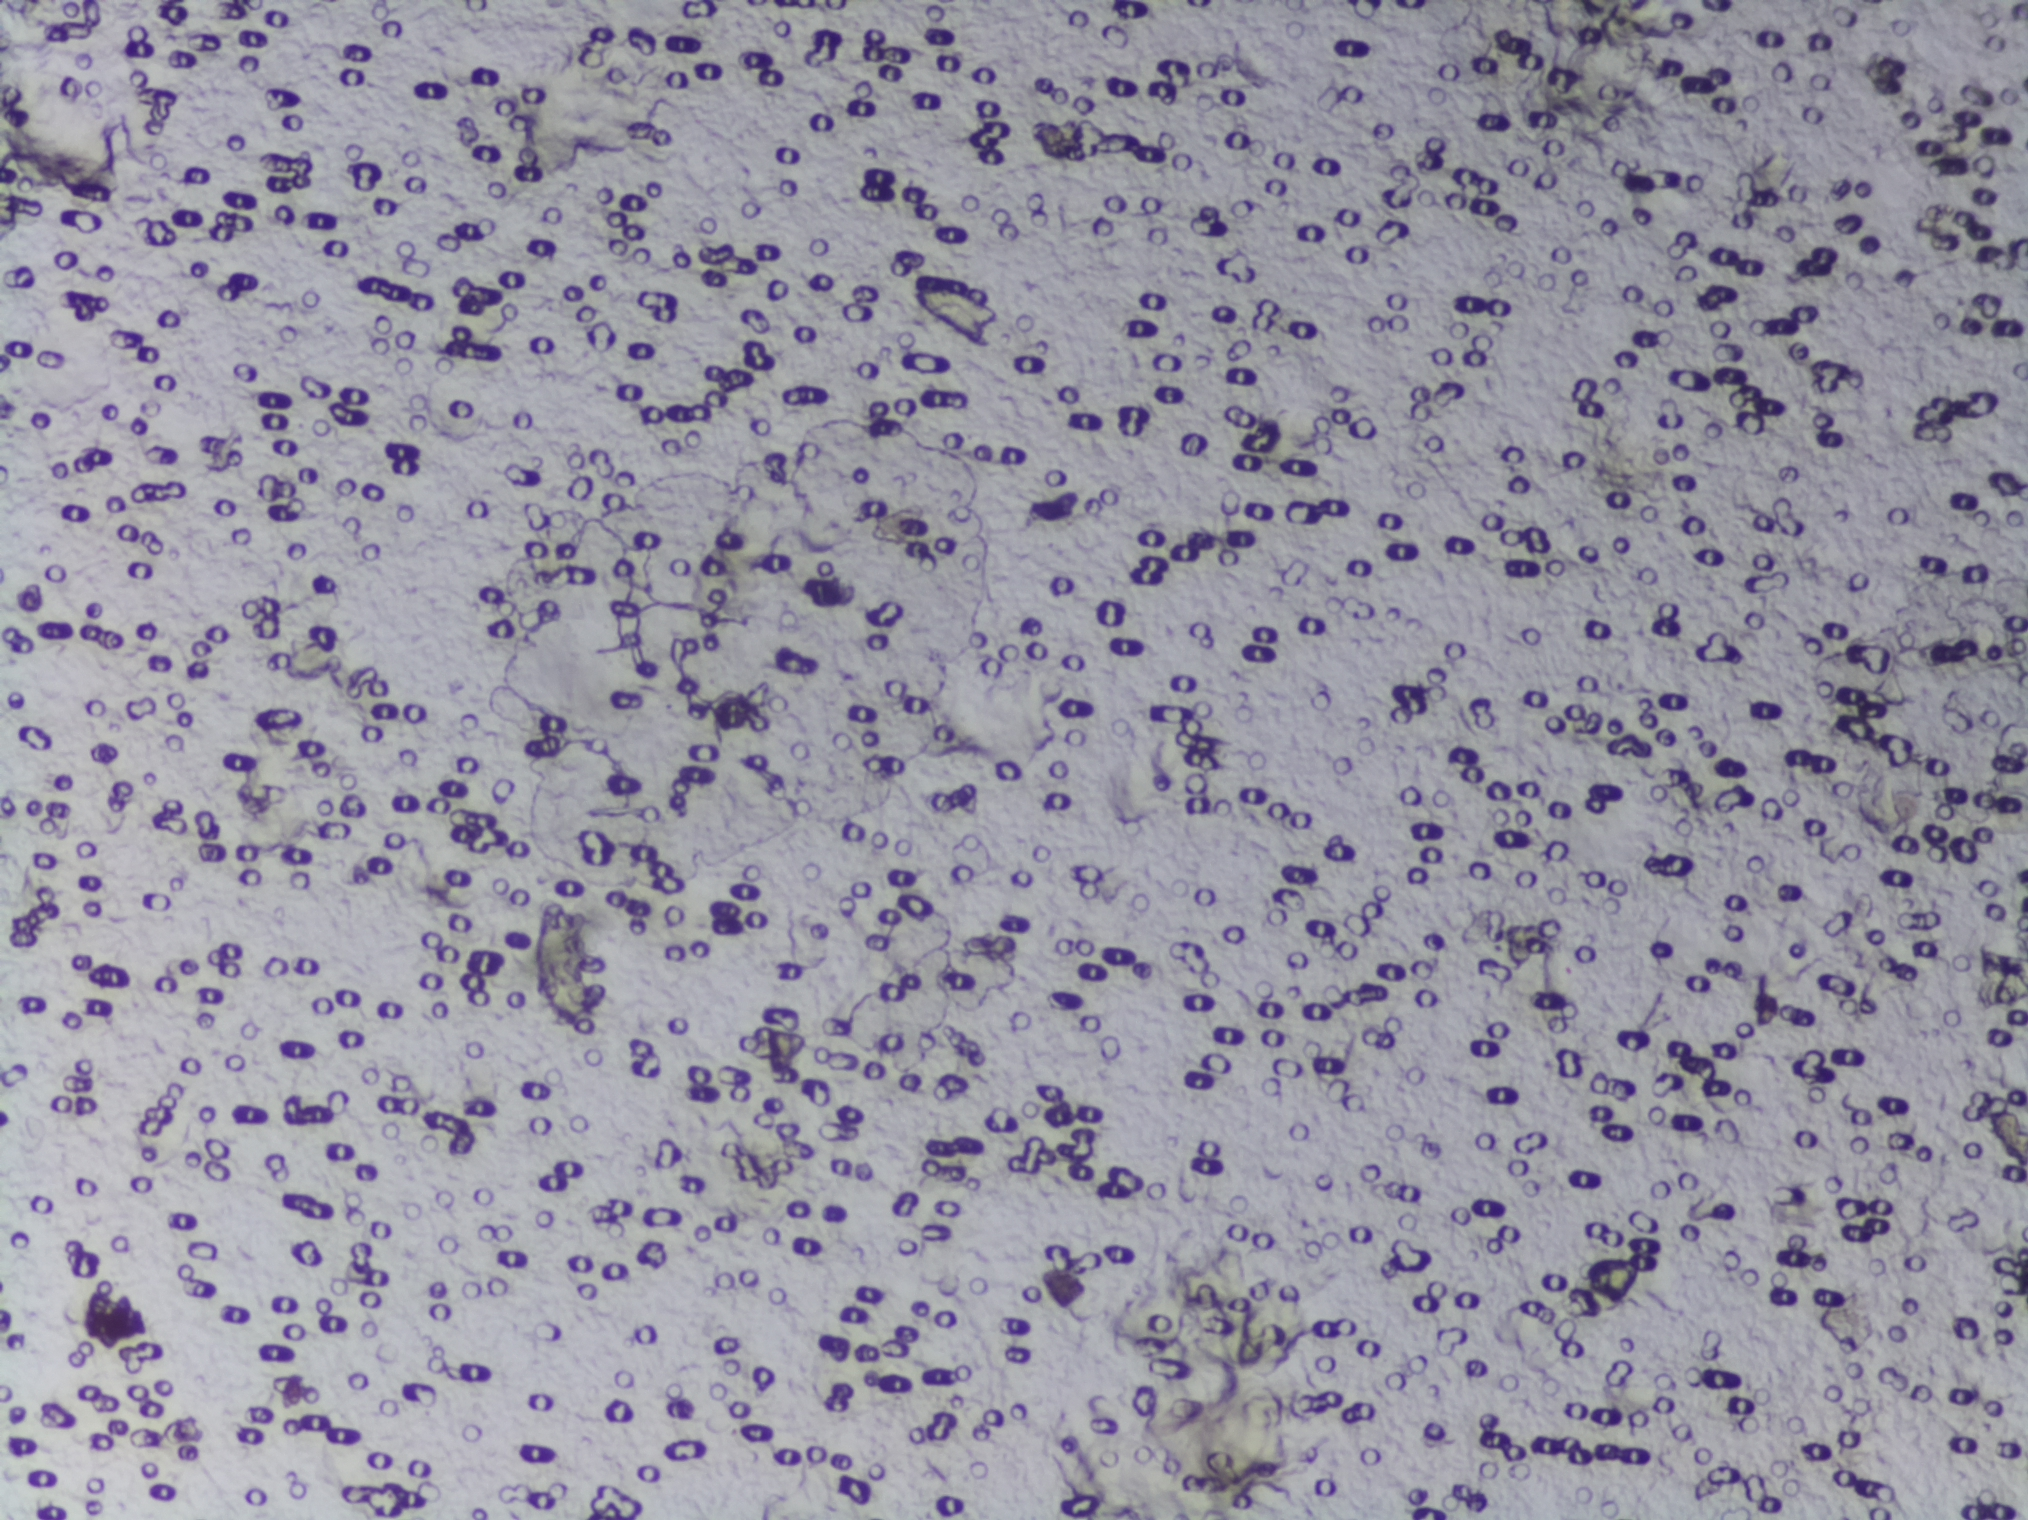
Urine filter membrane photographed through a 4× microscope objective.
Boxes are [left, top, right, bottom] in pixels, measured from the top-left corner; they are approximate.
No Schistosoma egg is outlined in this image's expert annotation.